Microscope photograph (4× objective) of a membrane that a urine sample was filtered through.
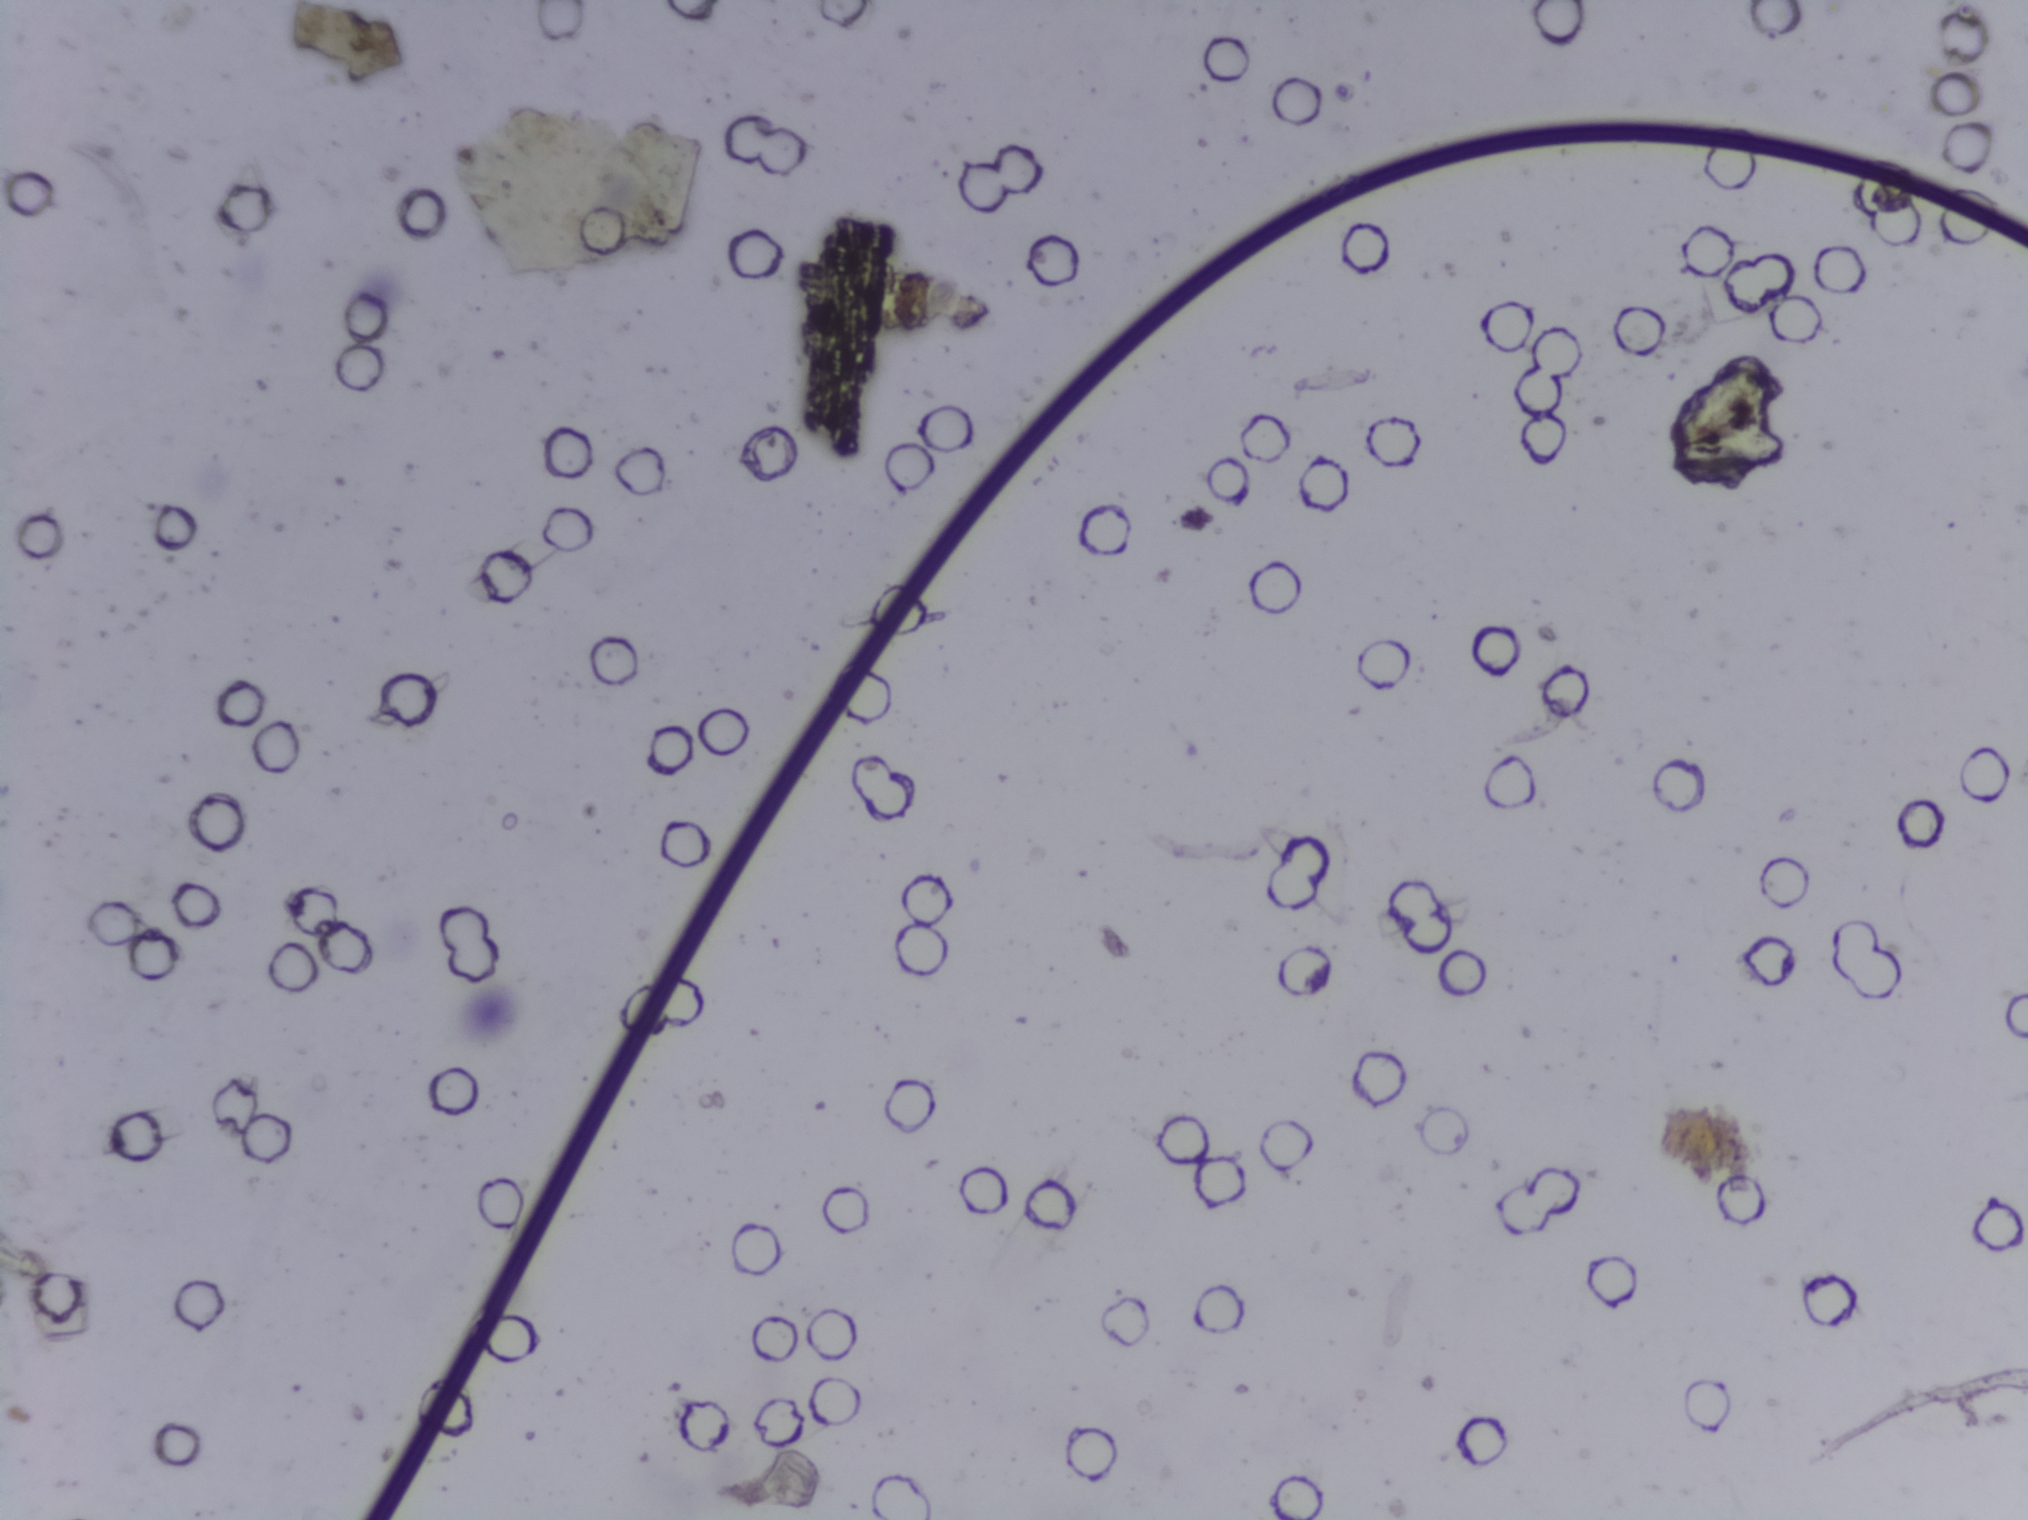
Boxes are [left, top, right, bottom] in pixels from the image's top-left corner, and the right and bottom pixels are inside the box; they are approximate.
No Schistosoma egg is outlined in this image's expert annotation.